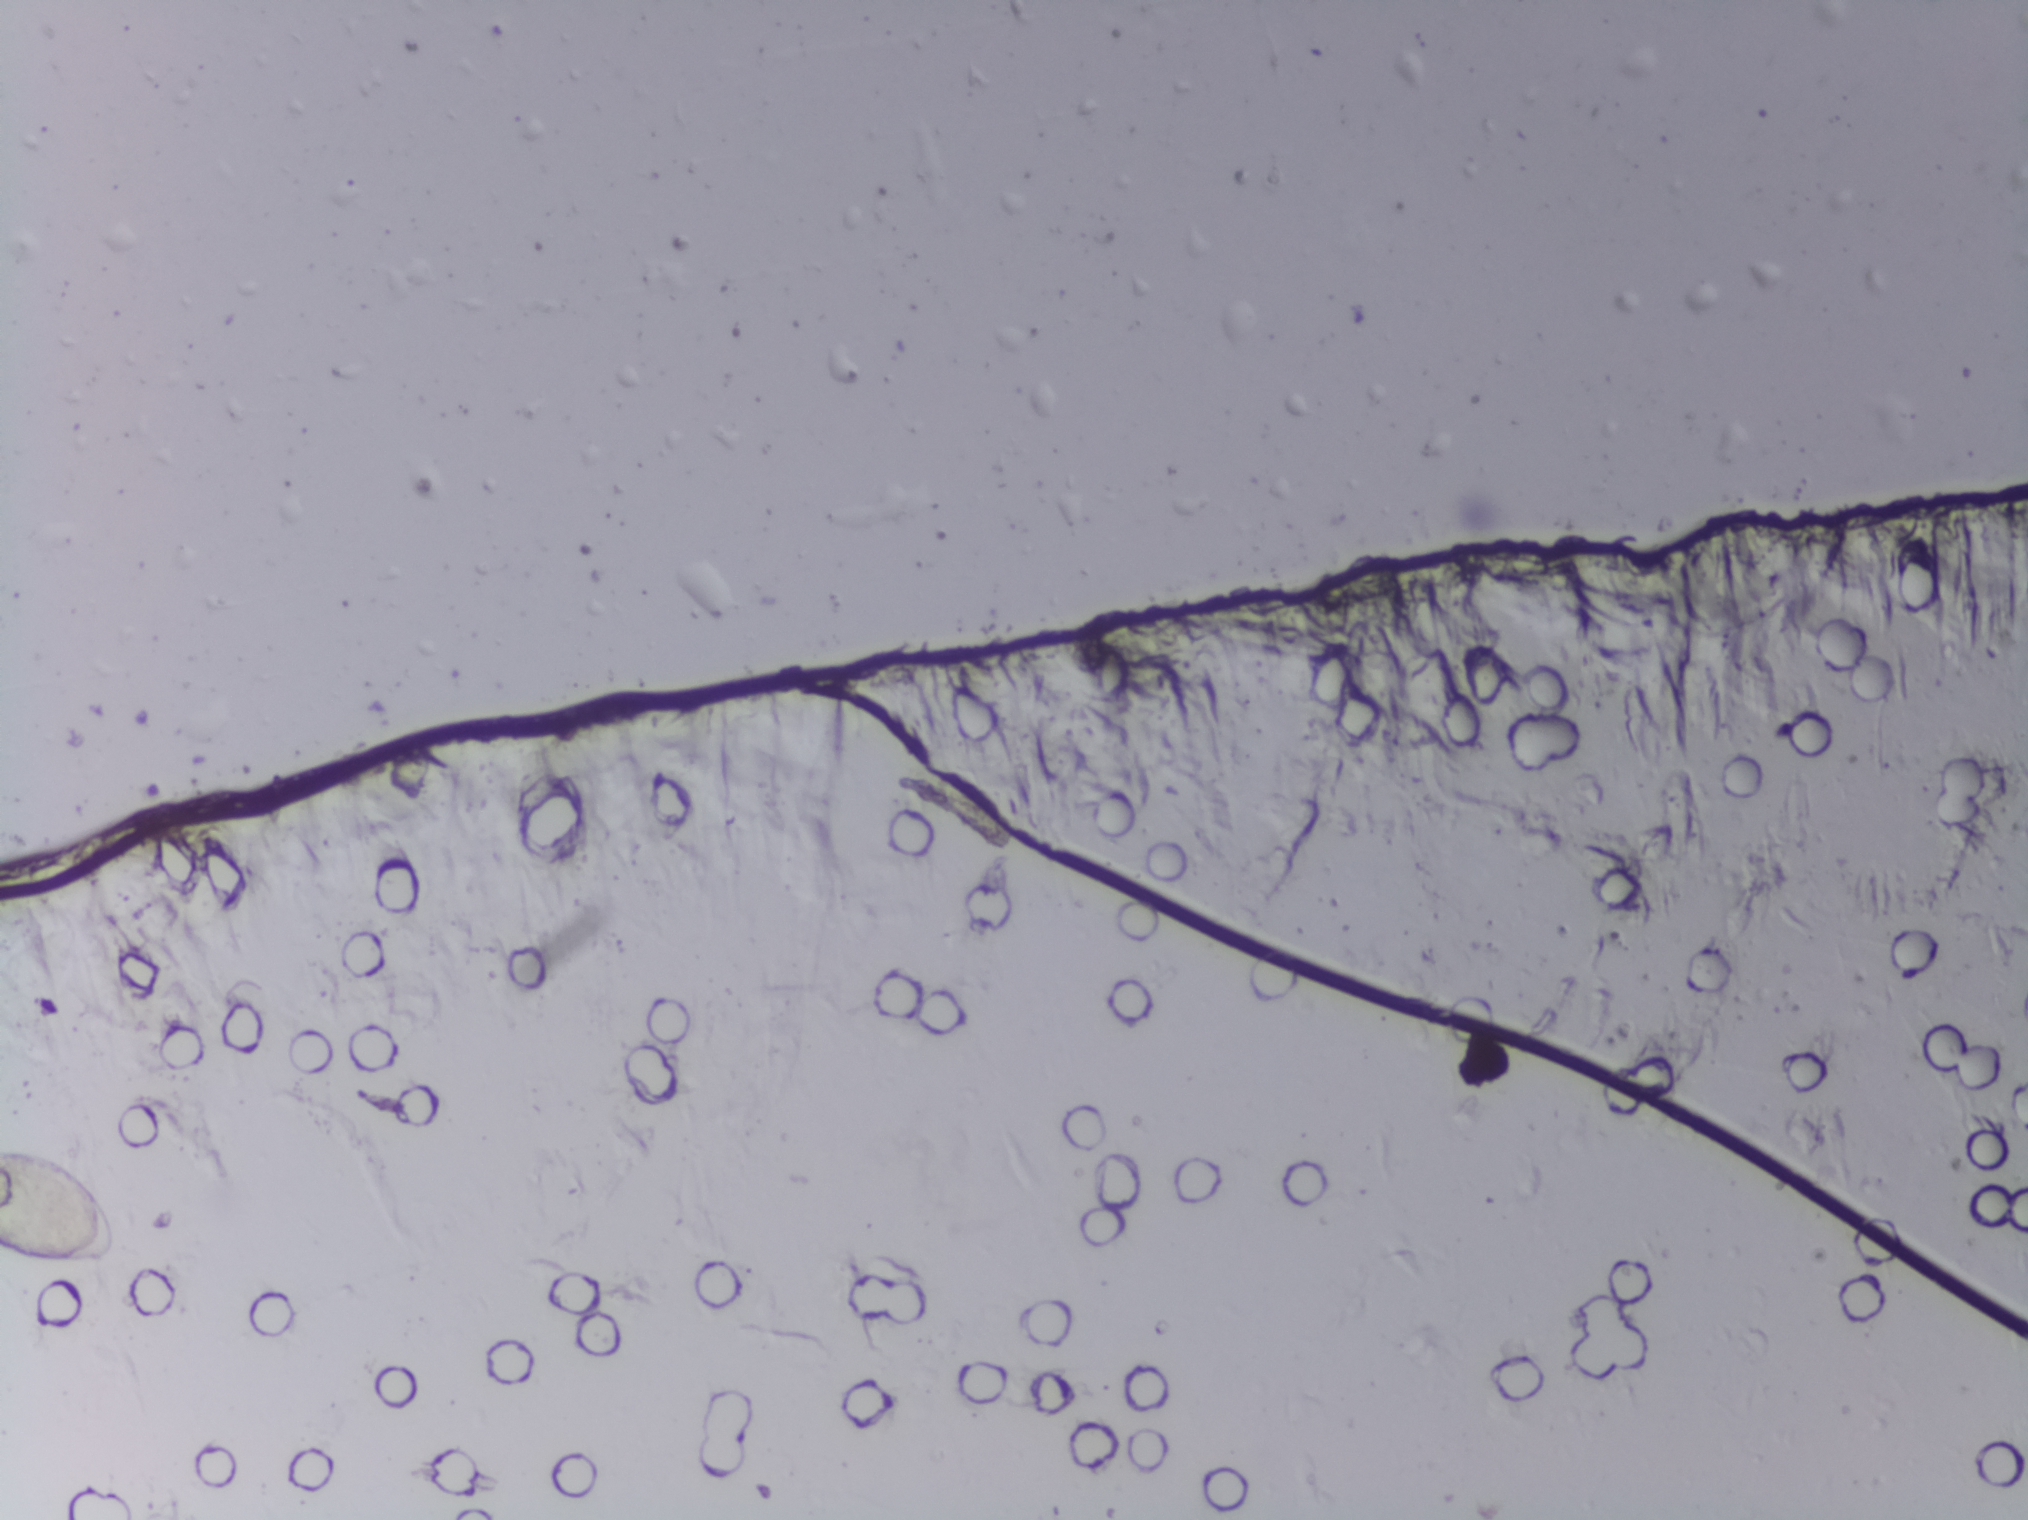
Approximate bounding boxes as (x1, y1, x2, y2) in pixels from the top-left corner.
Schistosoma eggs are outlined in the expert annotation at (0, 1144, 121, 1268) (reaching the left edge of the frame). An outlined area can hold more than one egg.
Urine filter membrane photographed through a 4× microscope objective. The field of view is about 1.5 mm × 1.1 mm.